Photomicrograph of a urine filtration membrane, 4× objective.
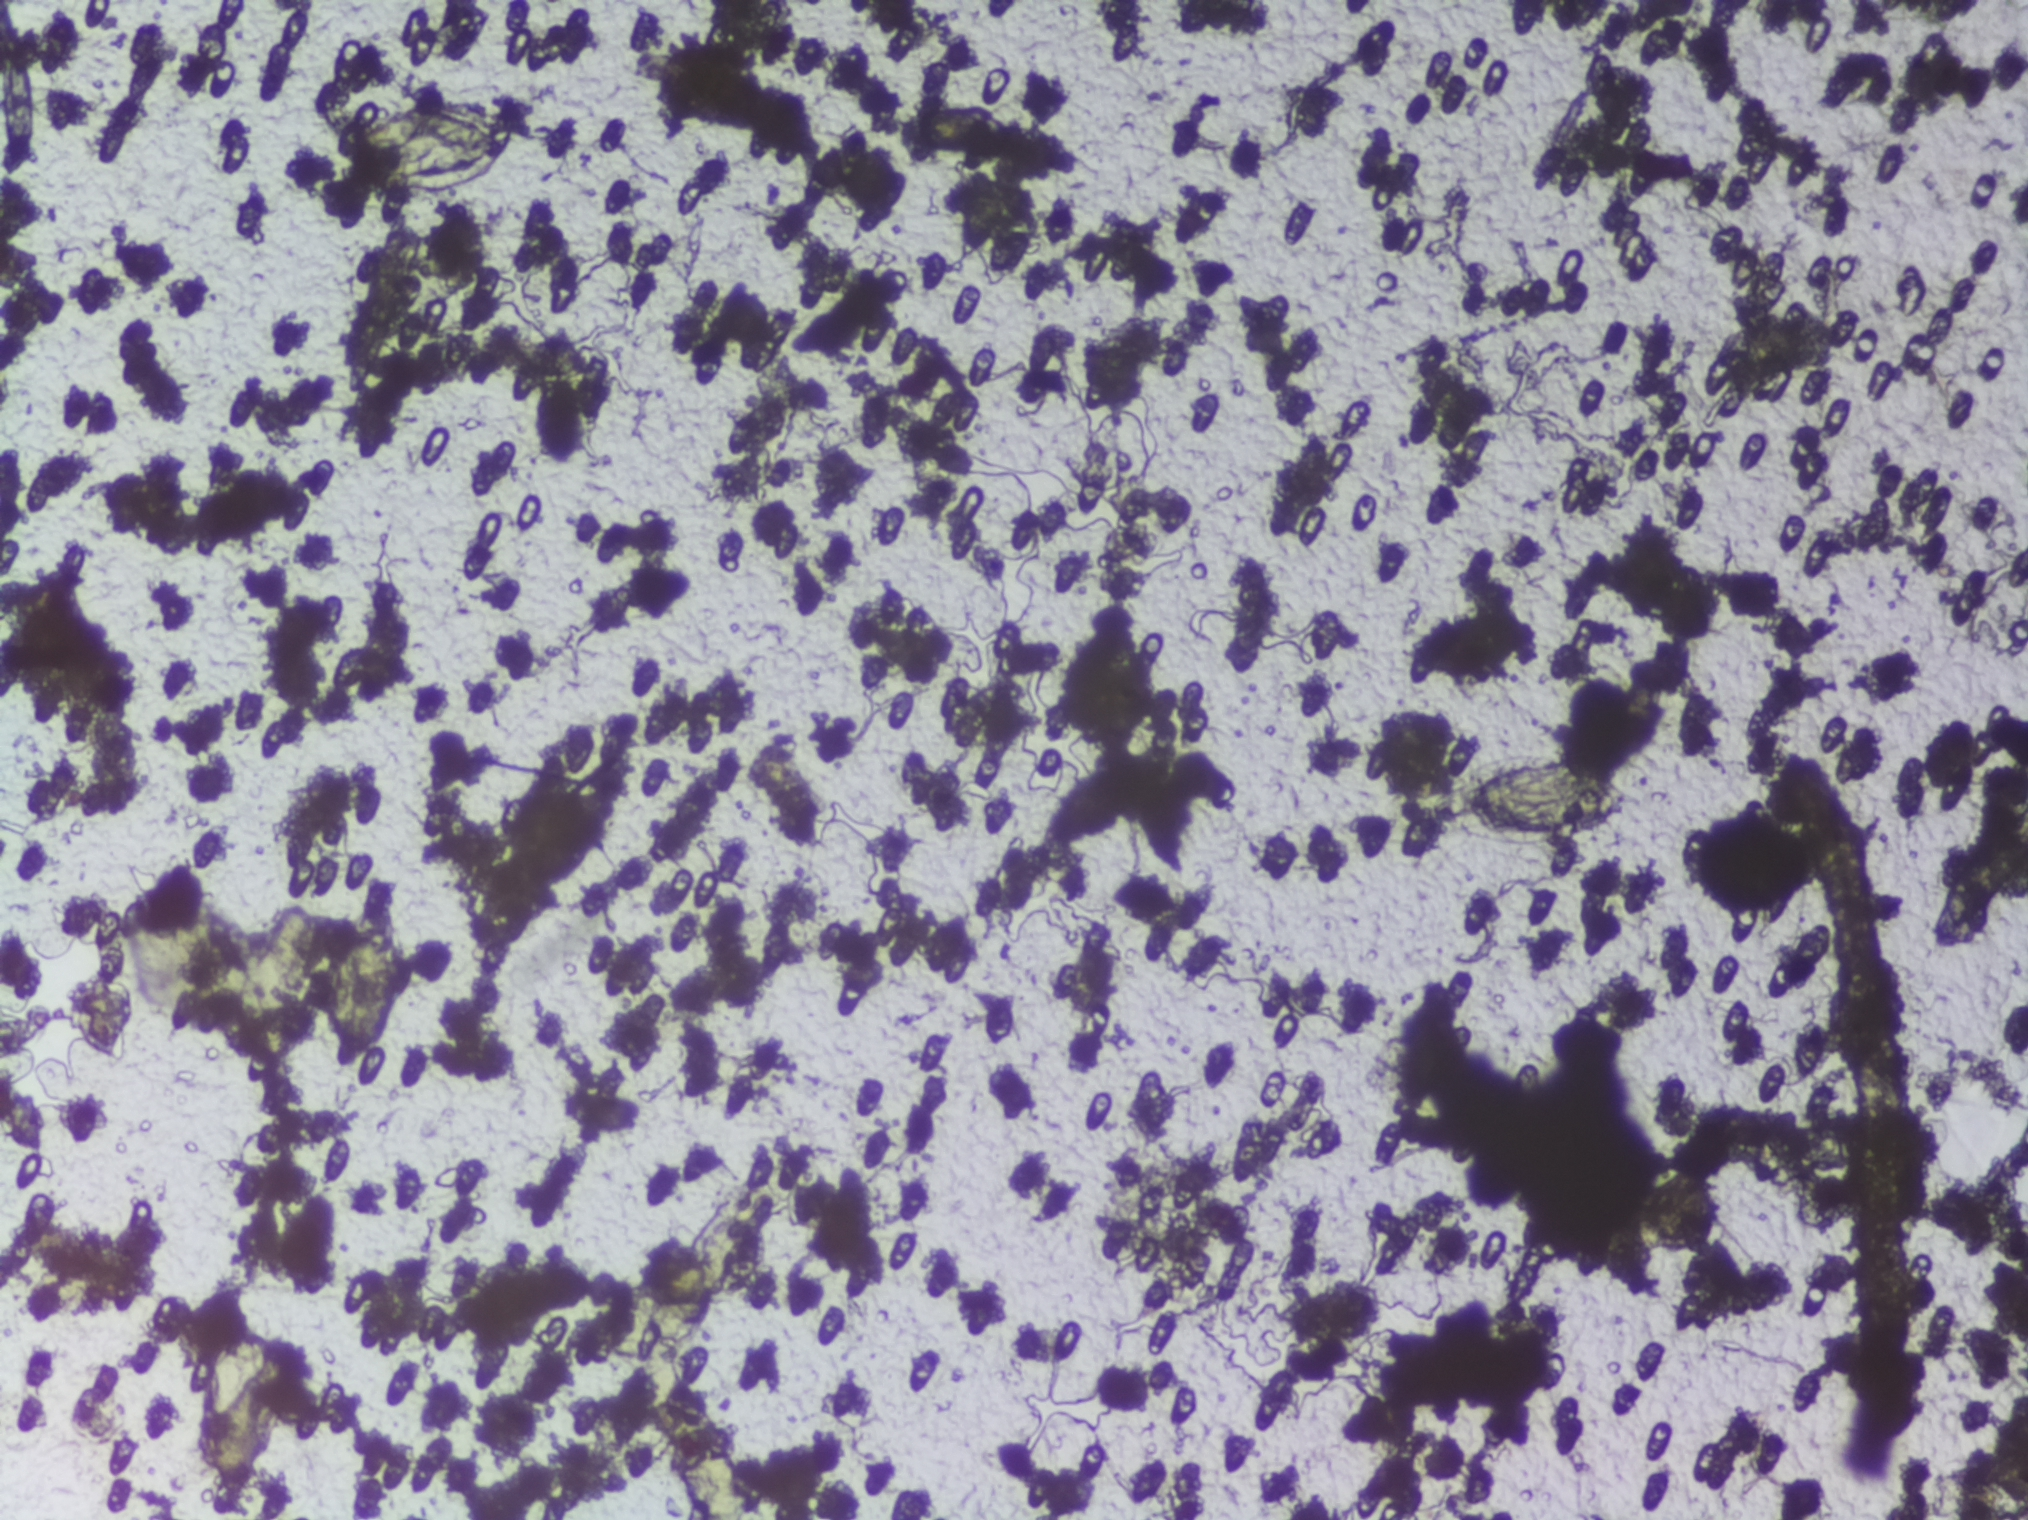
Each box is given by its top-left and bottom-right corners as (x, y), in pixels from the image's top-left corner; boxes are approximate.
The expert annotation outlines Schistosoma eggs at top-left (322, 894), bottom-right (406, 1061); top-left (319, 99), bottom-right (517, 195); top-left (891, 104), bottom-right (1022, 161); top-left (1435, 751), bottom-right (1633, 843) (left to right). Marked pixels, not the boxes around them: about 1.5% of the image. An outlined area can hold more than one egg.